Photograph from an automated digital microscope: urine filter membrane, 4× objective.
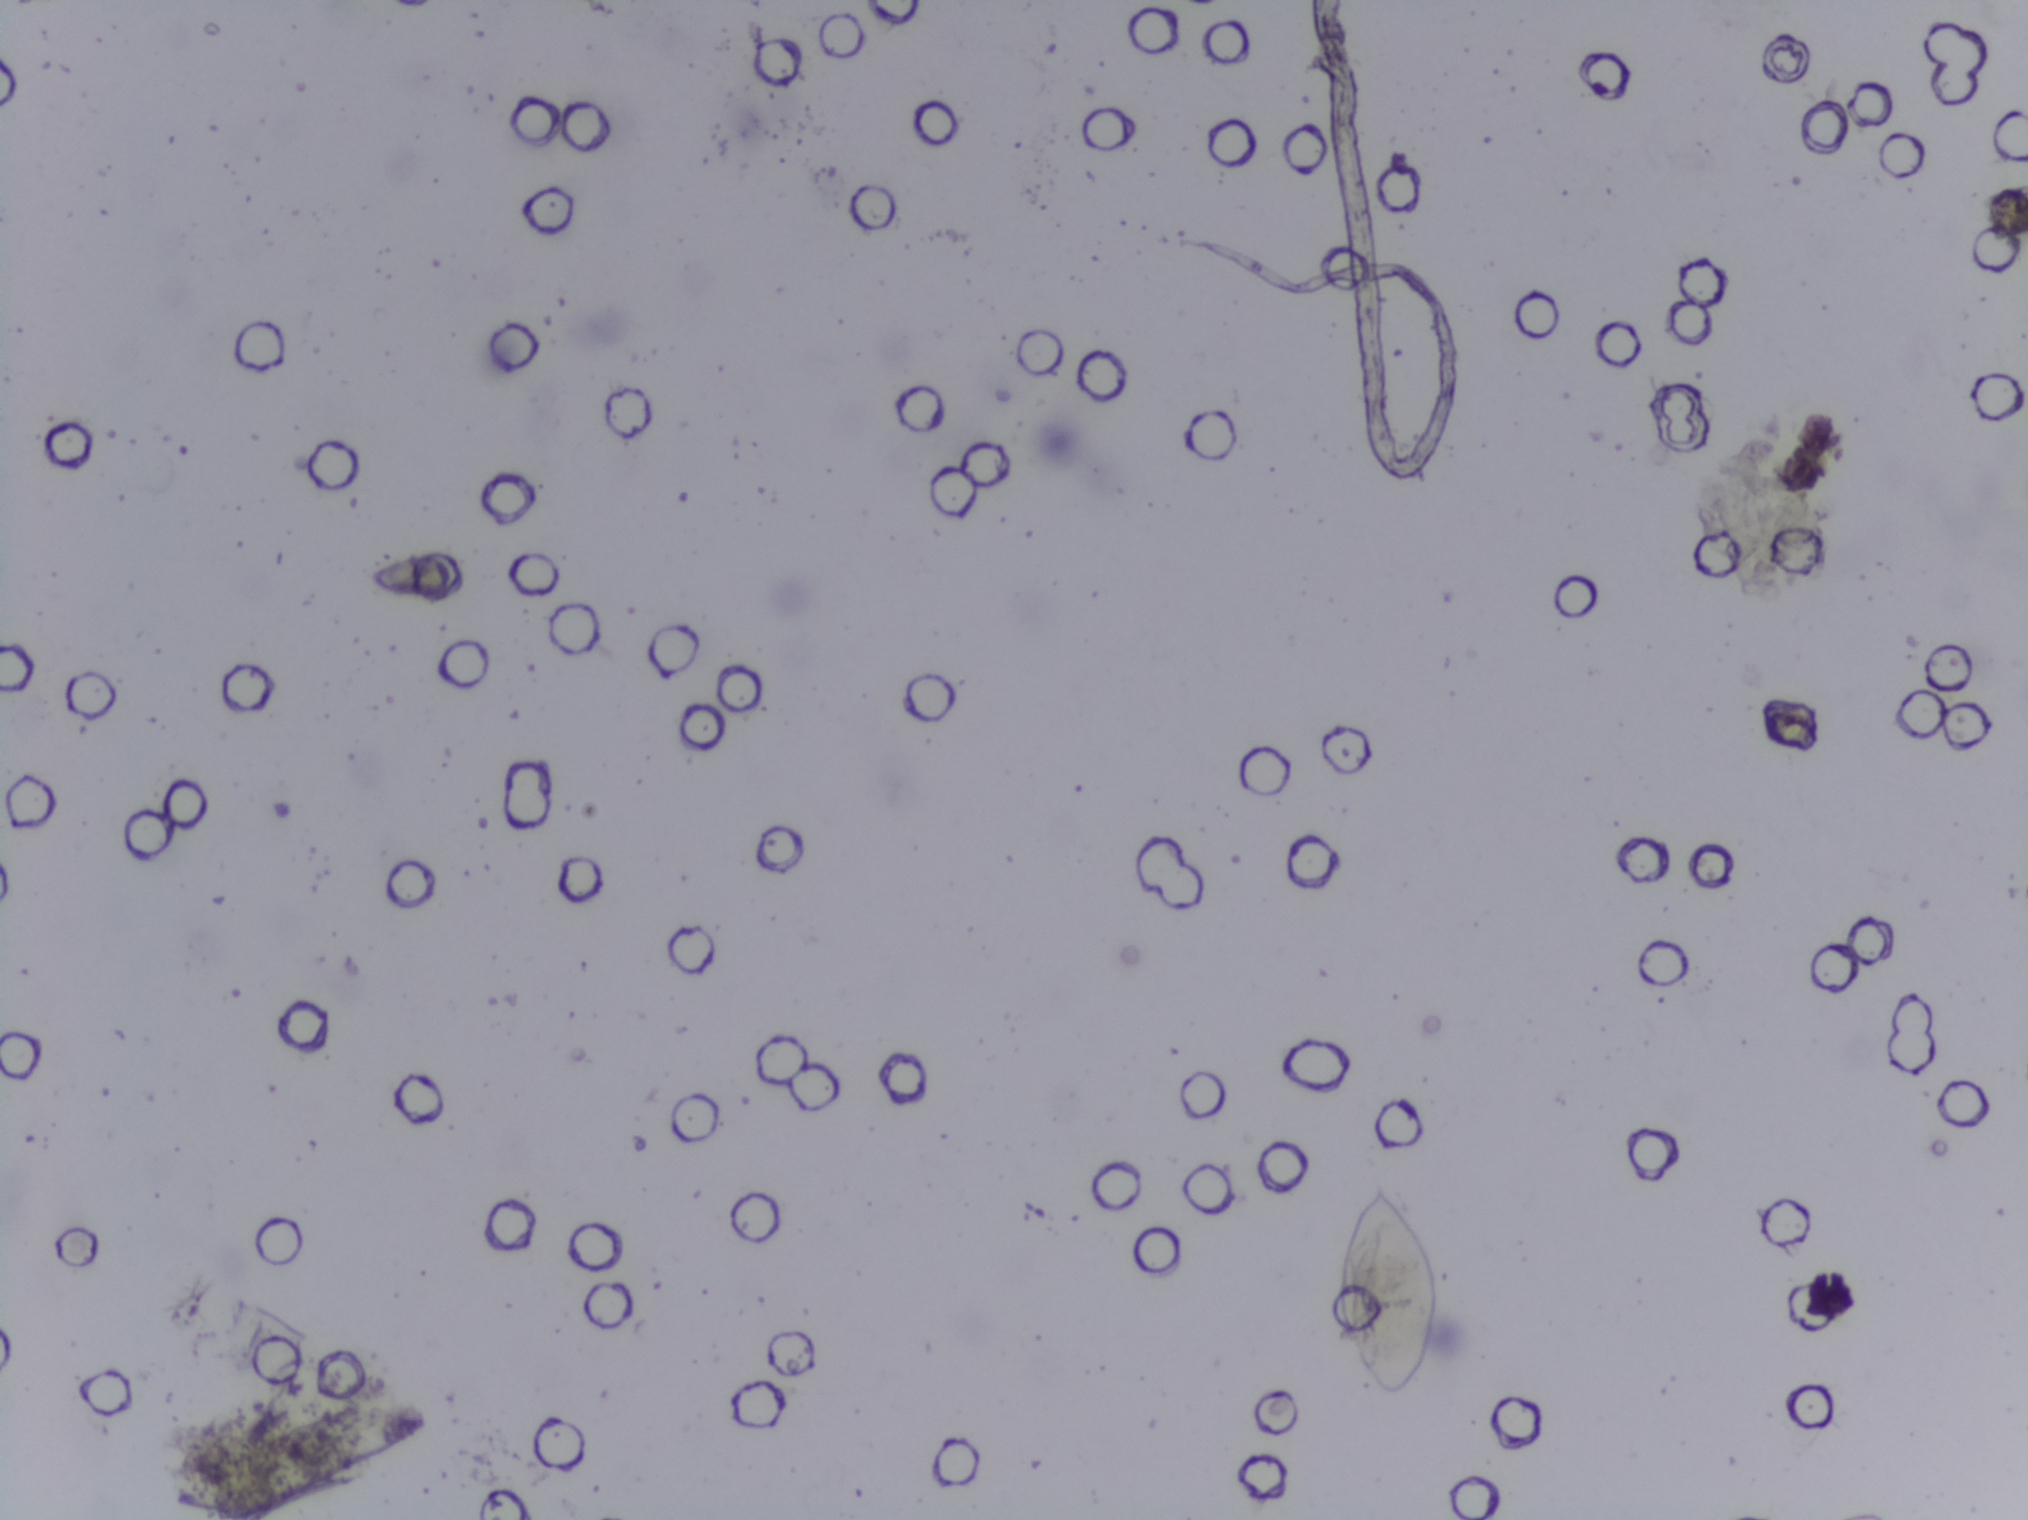
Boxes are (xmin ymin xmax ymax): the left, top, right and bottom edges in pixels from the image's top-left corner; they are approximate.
Schistosoma eggs are outlined in the expert annotation at (xmin=1336 ymin=1175 xmax=1440 ymax=1401). A single outlined area may contain several eggs.